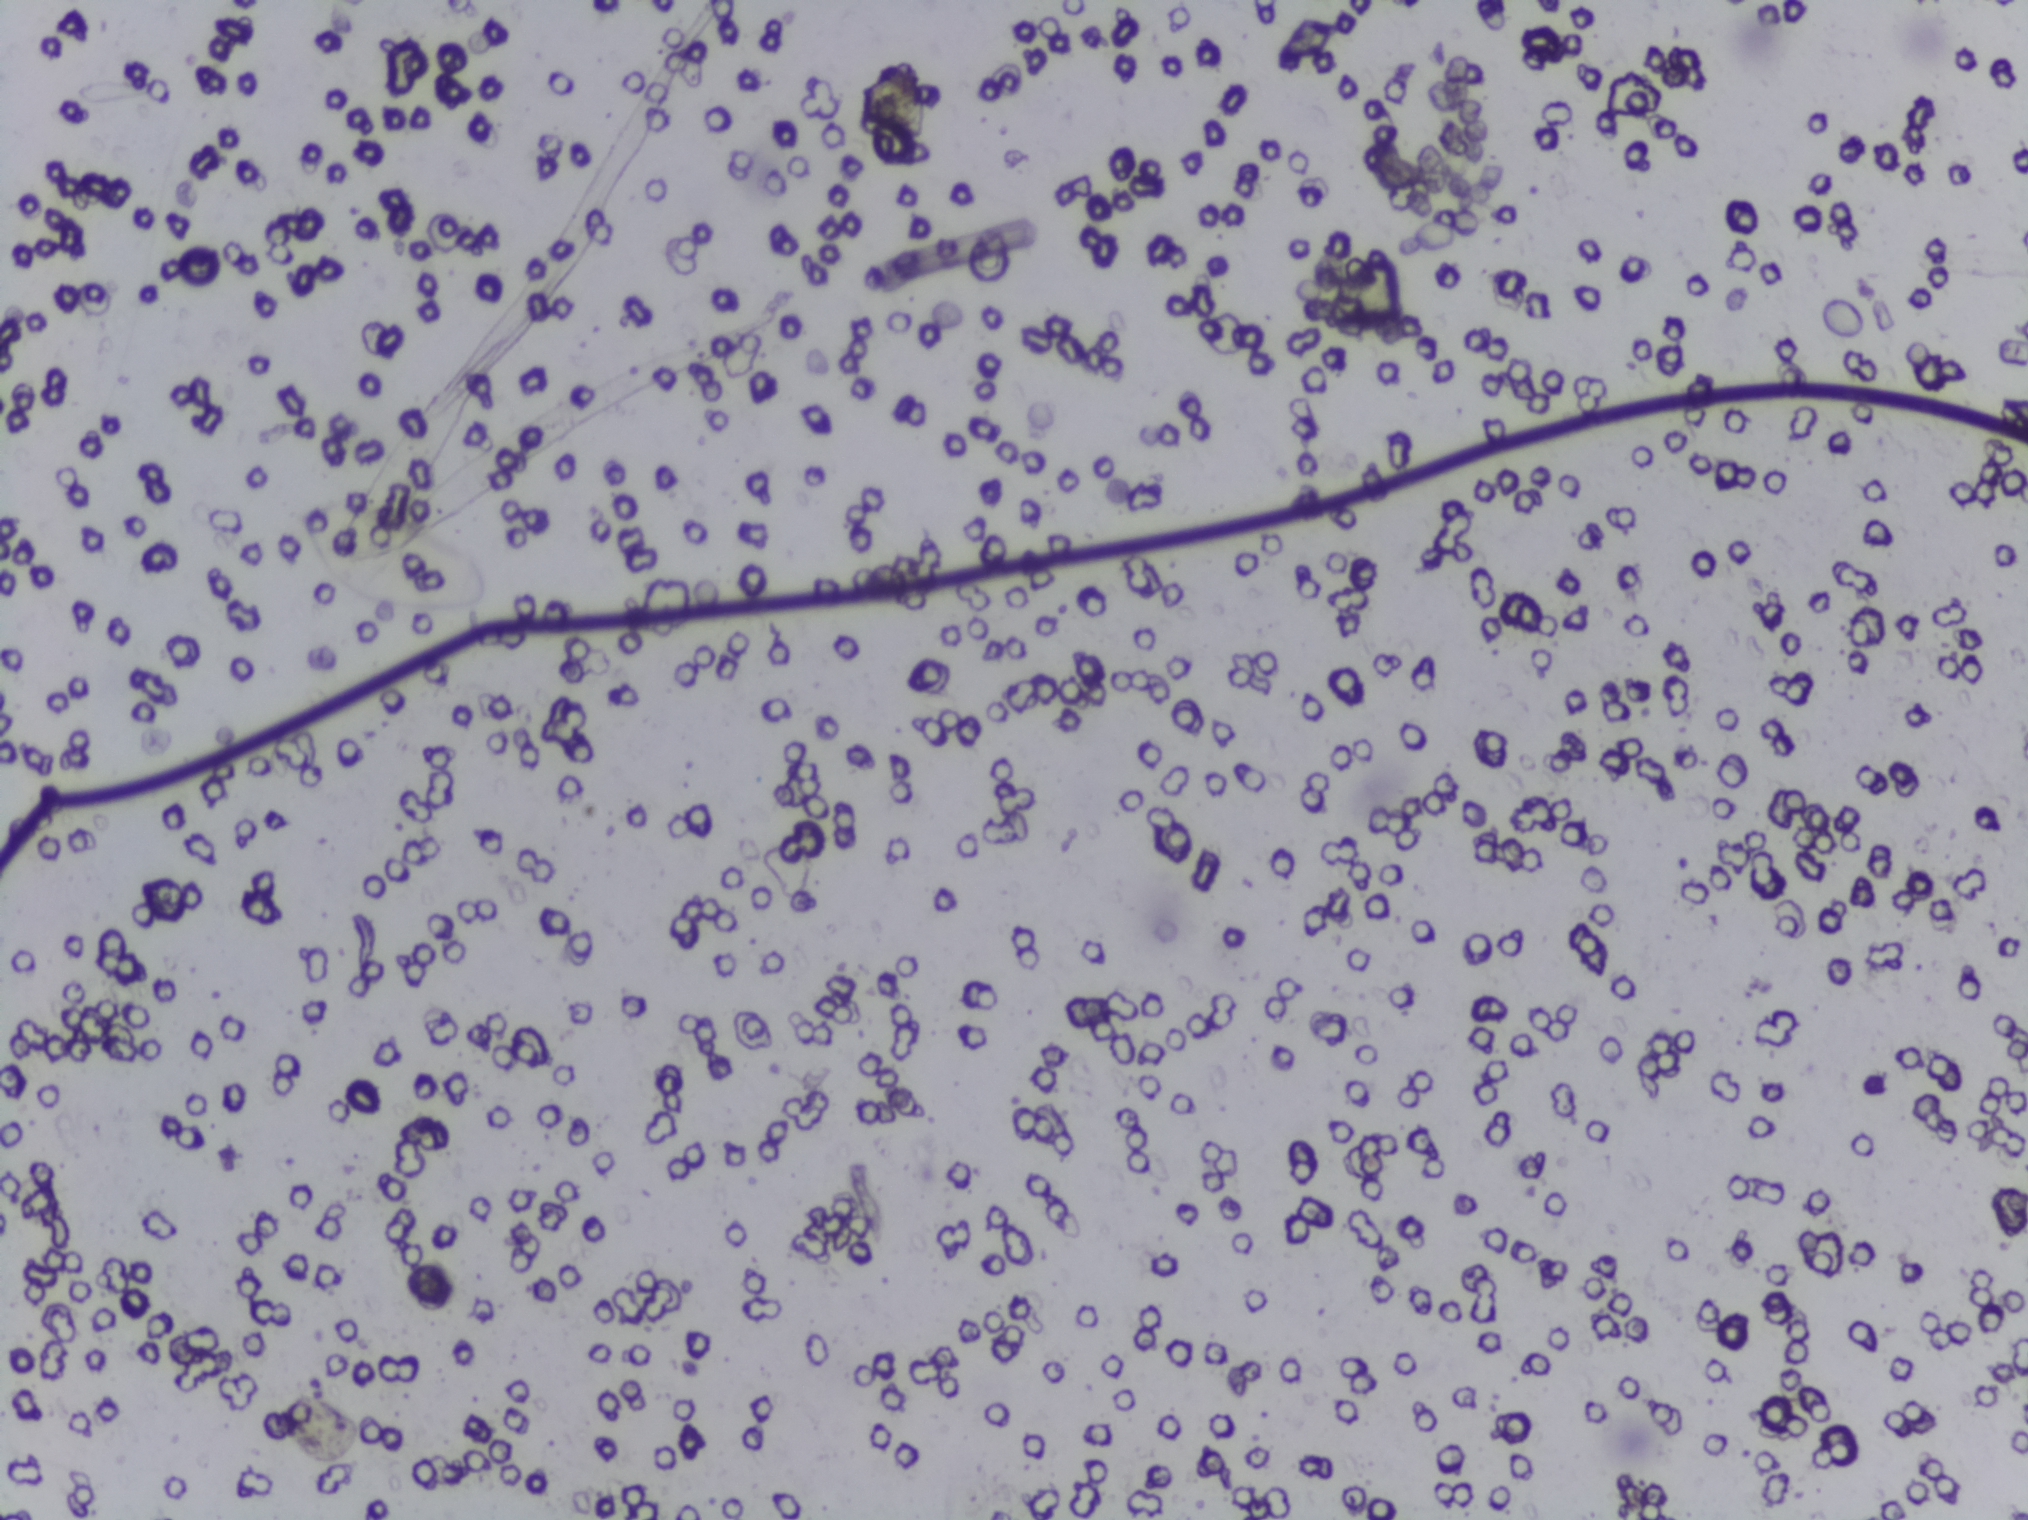
Urine filter membrane photographed through a 4× microscope objective.
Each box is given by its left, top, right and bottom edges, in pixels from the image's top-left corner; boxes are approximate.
No Schistosoma egg is outlined in this image's expert annotation.